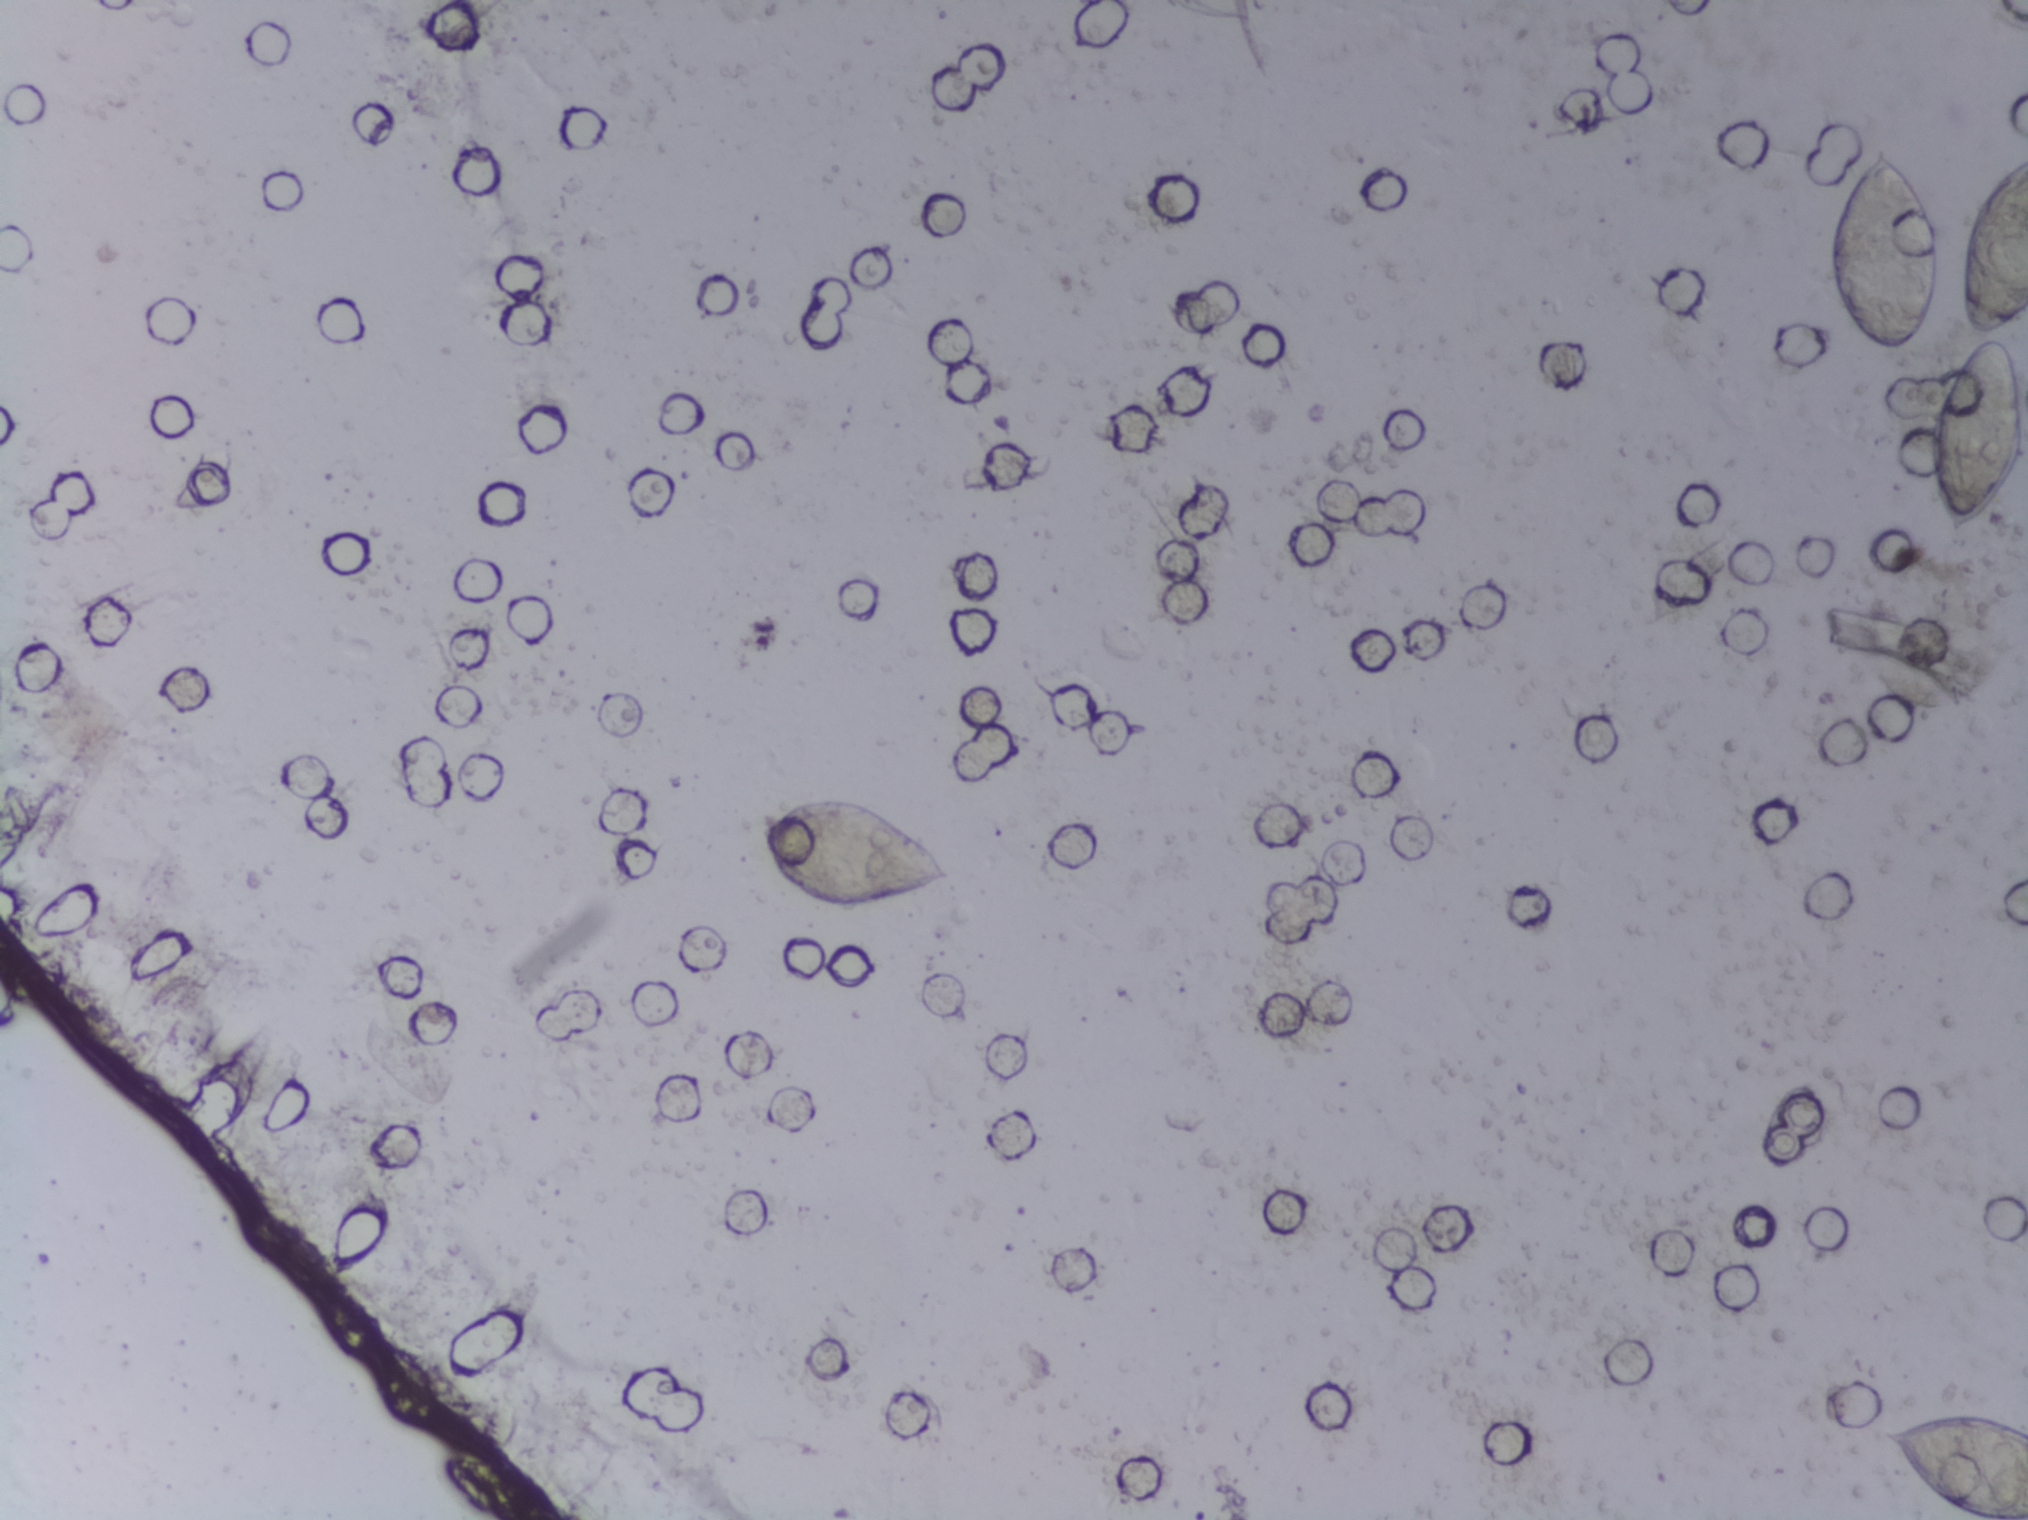
Urine filter membrane photographed through a 4× microscope objective.
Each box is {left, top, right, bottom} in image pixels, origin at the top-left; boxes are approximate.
Schistosoma eggs are outlined in the expert annotation at {757, 796, 949, 910}; {1823, 146, 1937, 360}; {1879, 1412, 2027, 1519} (reaching the right and bottom edges of the frame); {1923, 149, 2027, 537} (reaching the right edge of the frame). A single outlined area may contain several eggs. A marked egg may occasionally be S. mansoni rather than S. haematobium.